Urine filtration membrane under a 4× objective, photographed by an automated digital microscope.
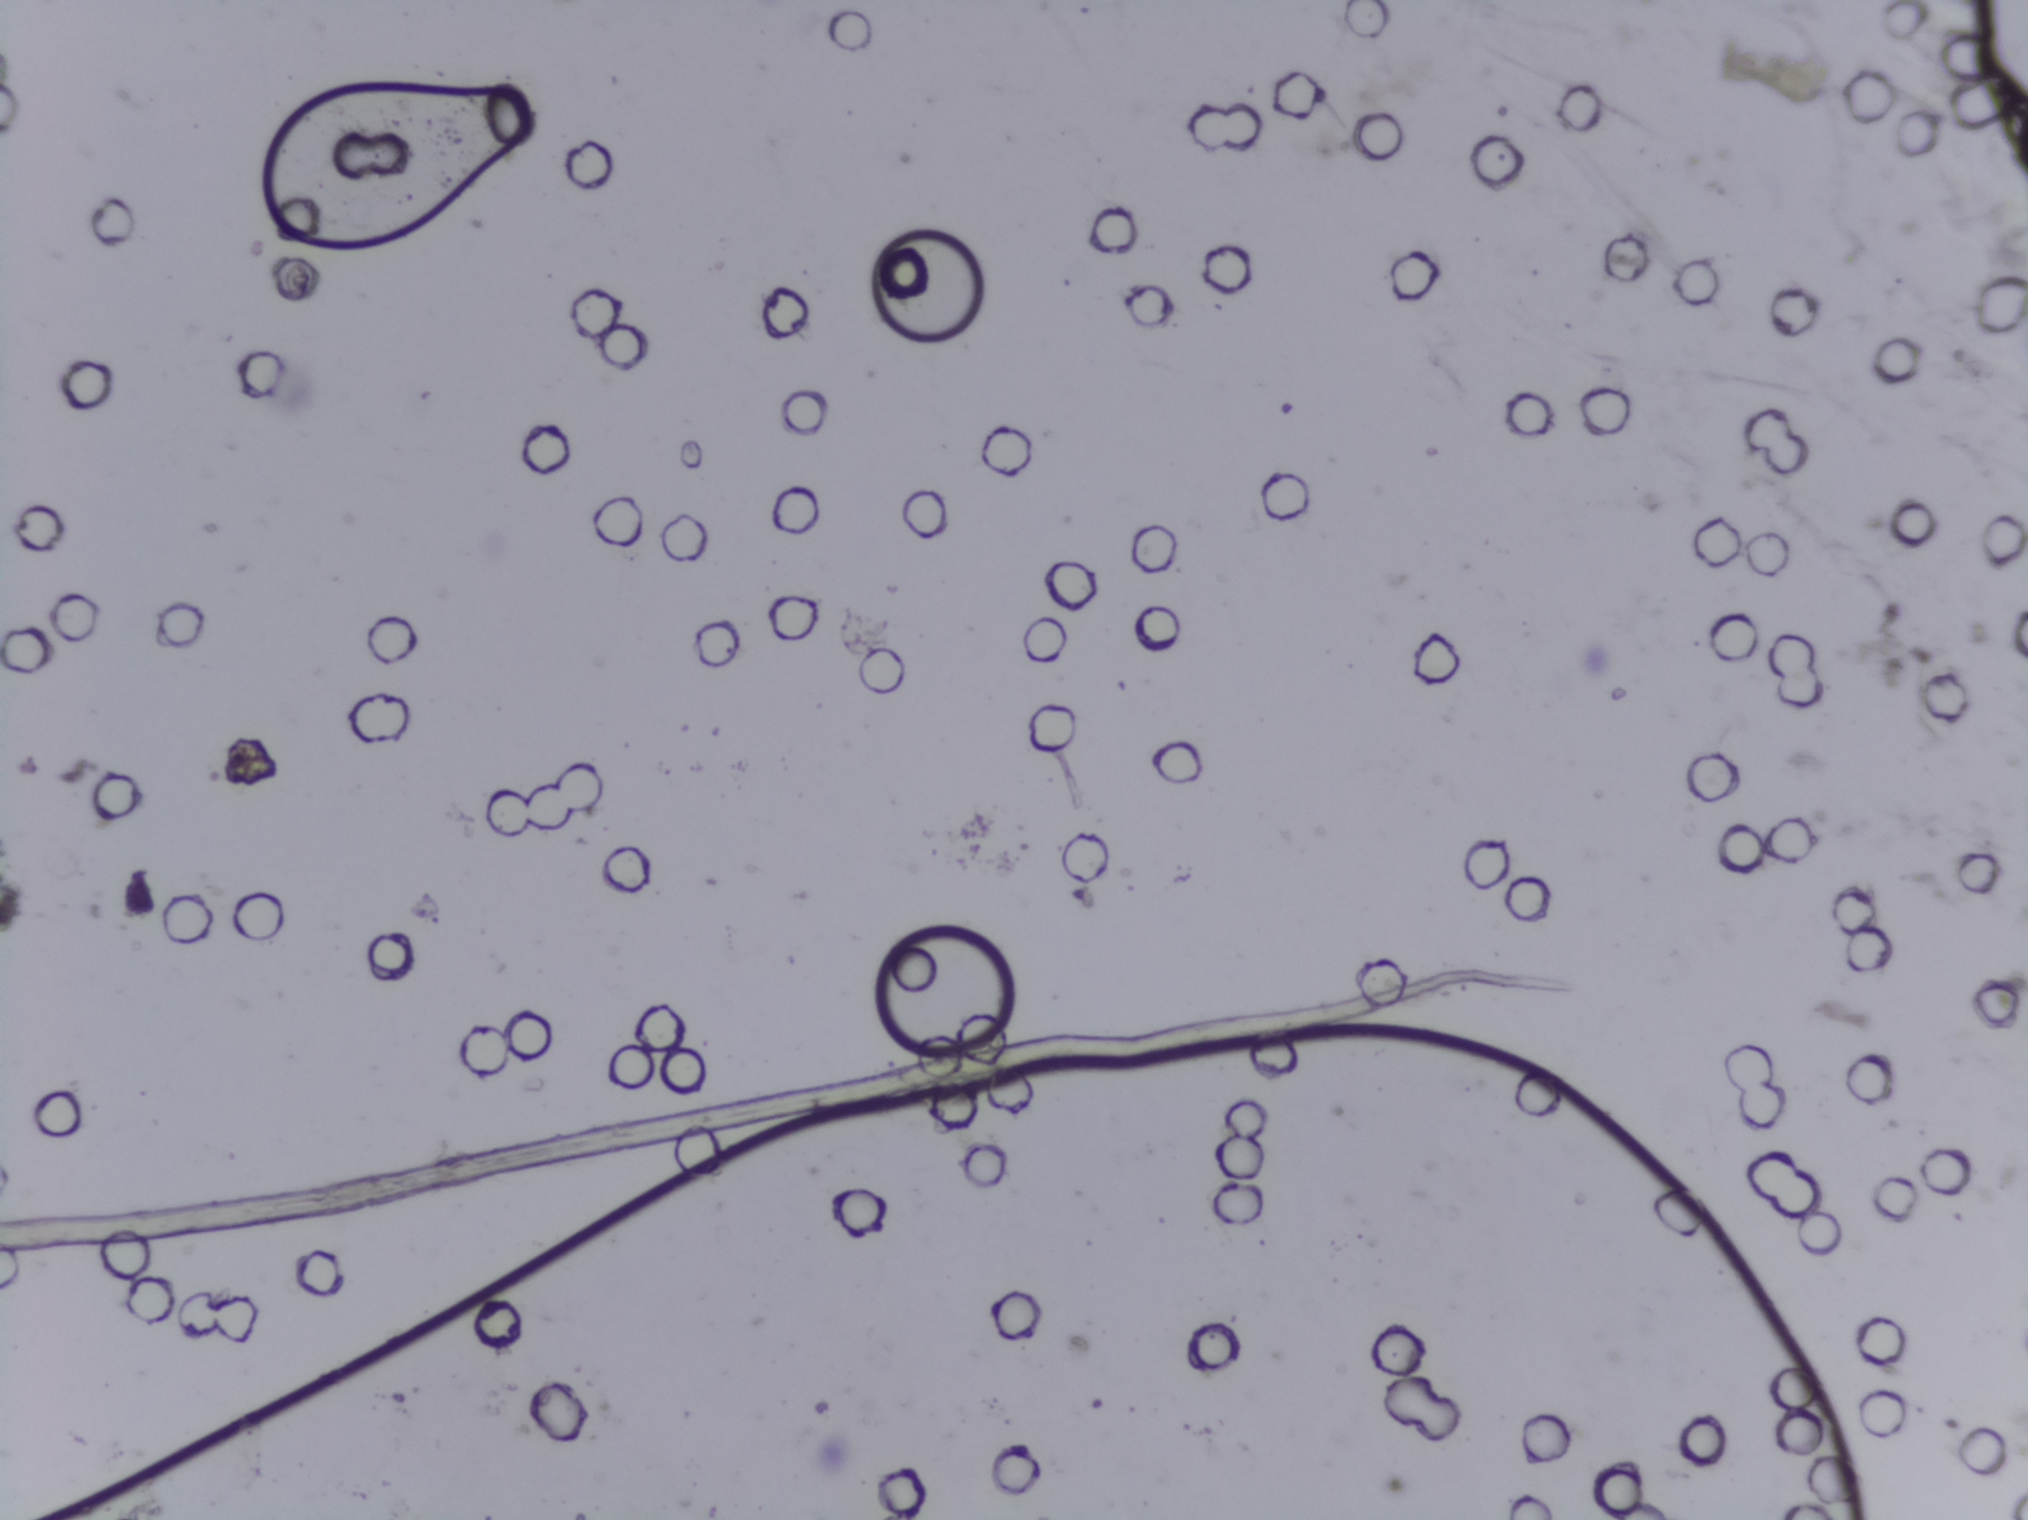
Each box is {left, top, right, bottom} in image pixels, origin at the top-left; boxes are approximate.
No Schistosoma egg is outlined in this image's expert annotation.